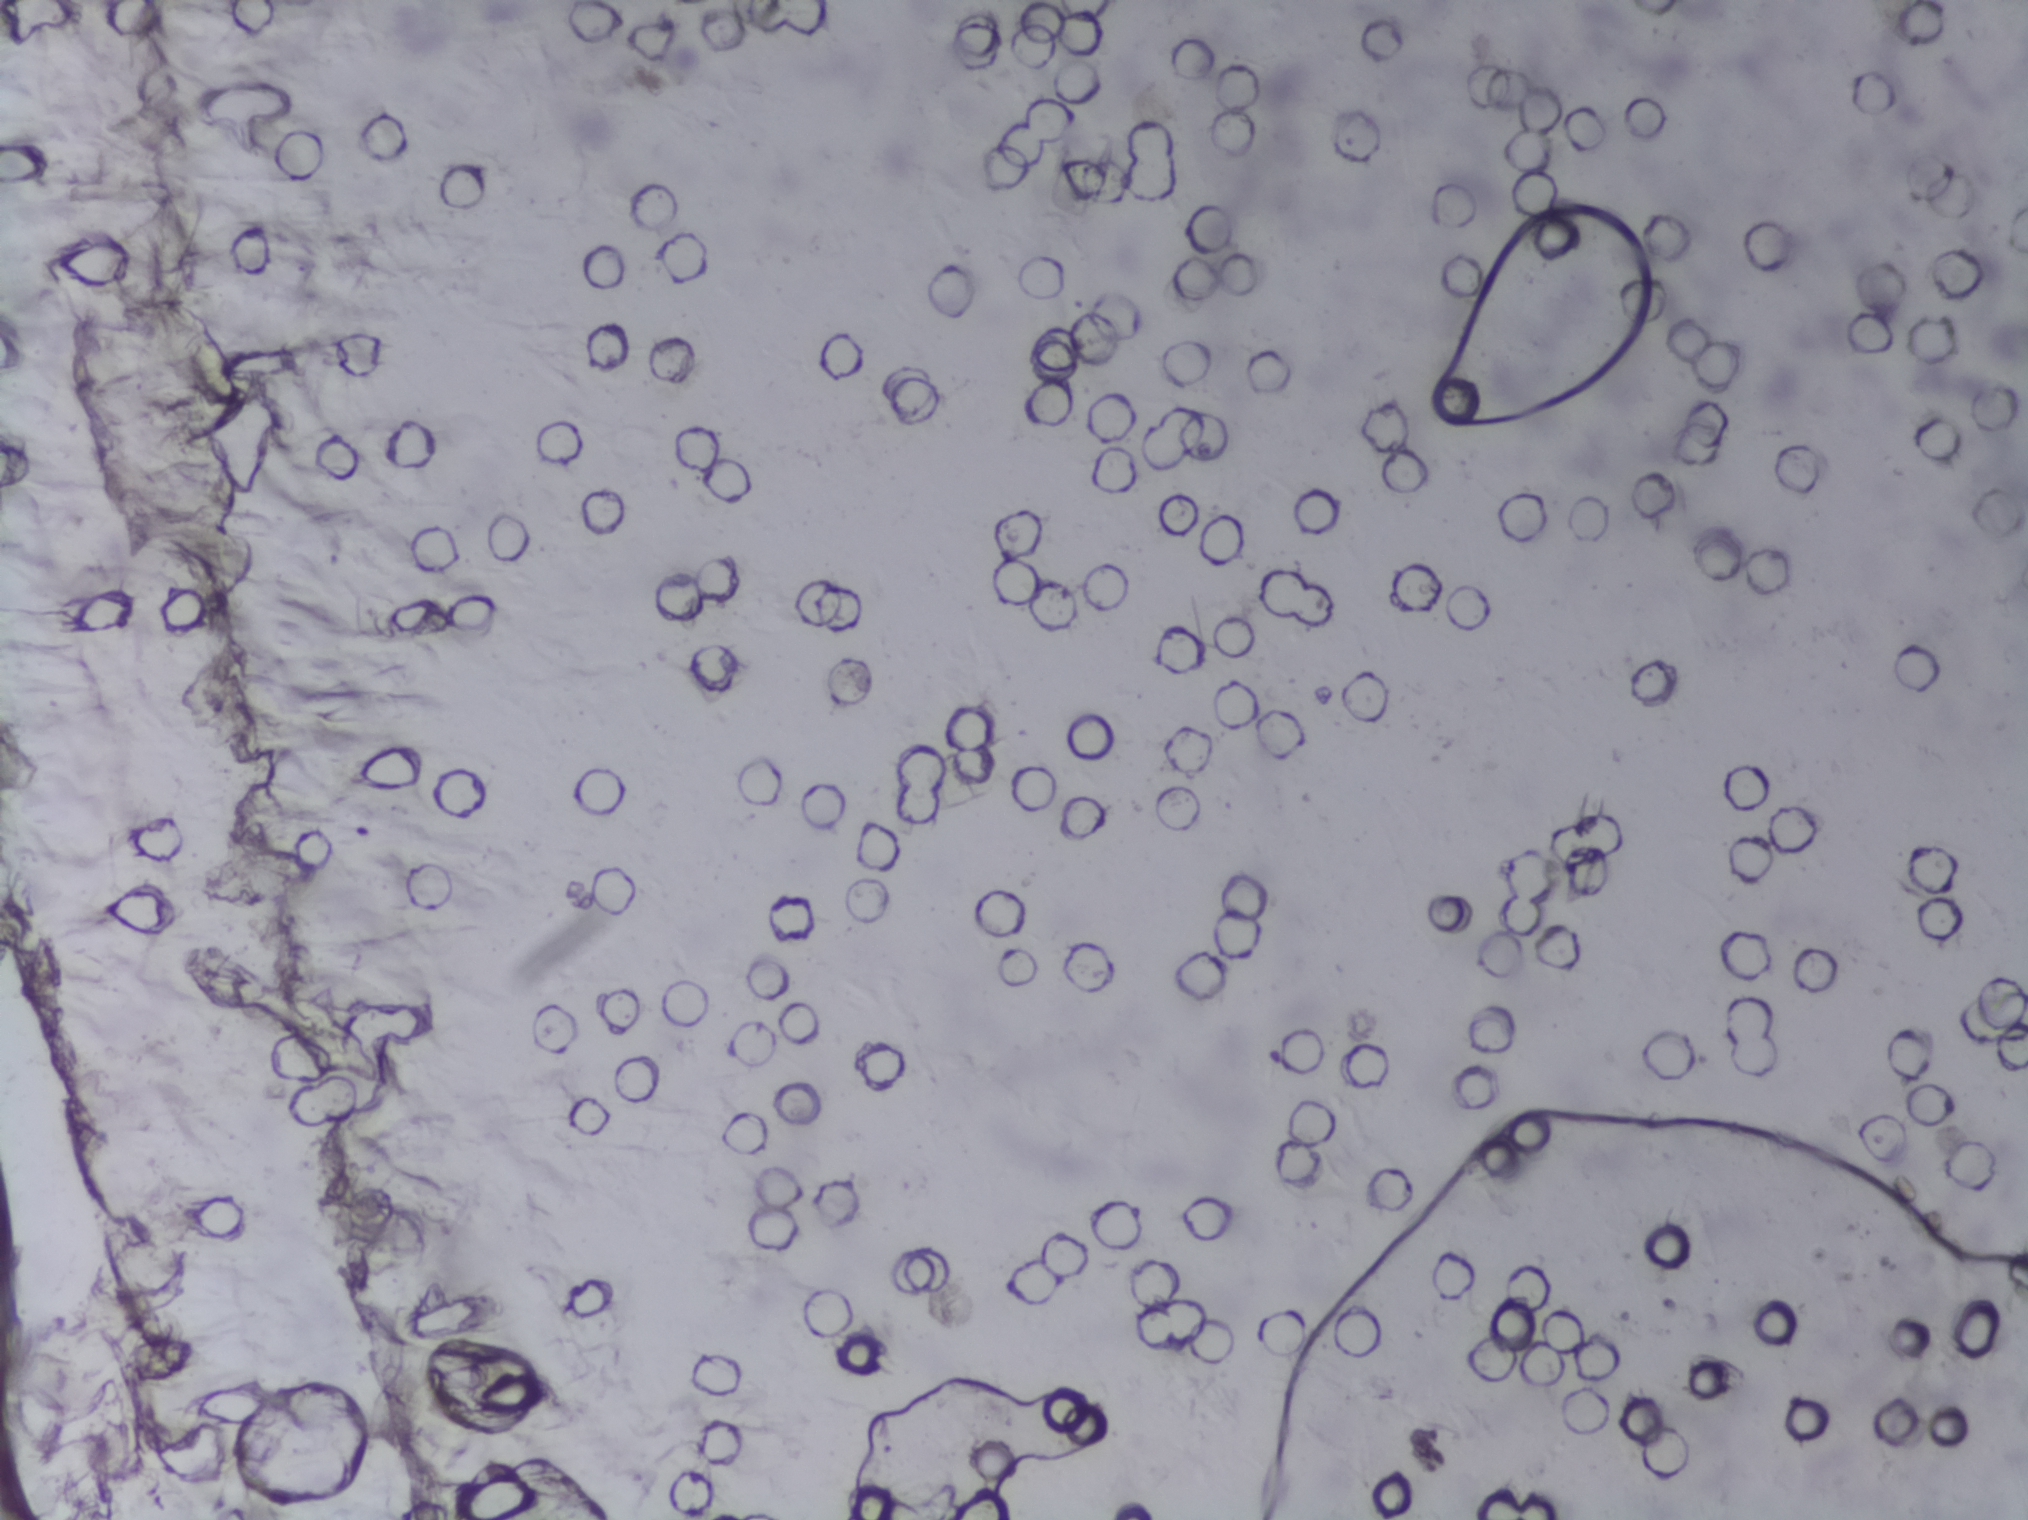
Photomicrograph of a urine filtration membrane, 4× objective.
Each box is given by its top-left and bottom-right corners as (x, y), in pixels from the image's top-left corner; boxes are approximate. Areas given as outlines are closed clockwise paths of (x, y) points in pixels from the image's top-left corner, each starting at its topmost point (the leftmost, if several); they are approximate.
No area of this image was outlined as a Schistosoma egg.